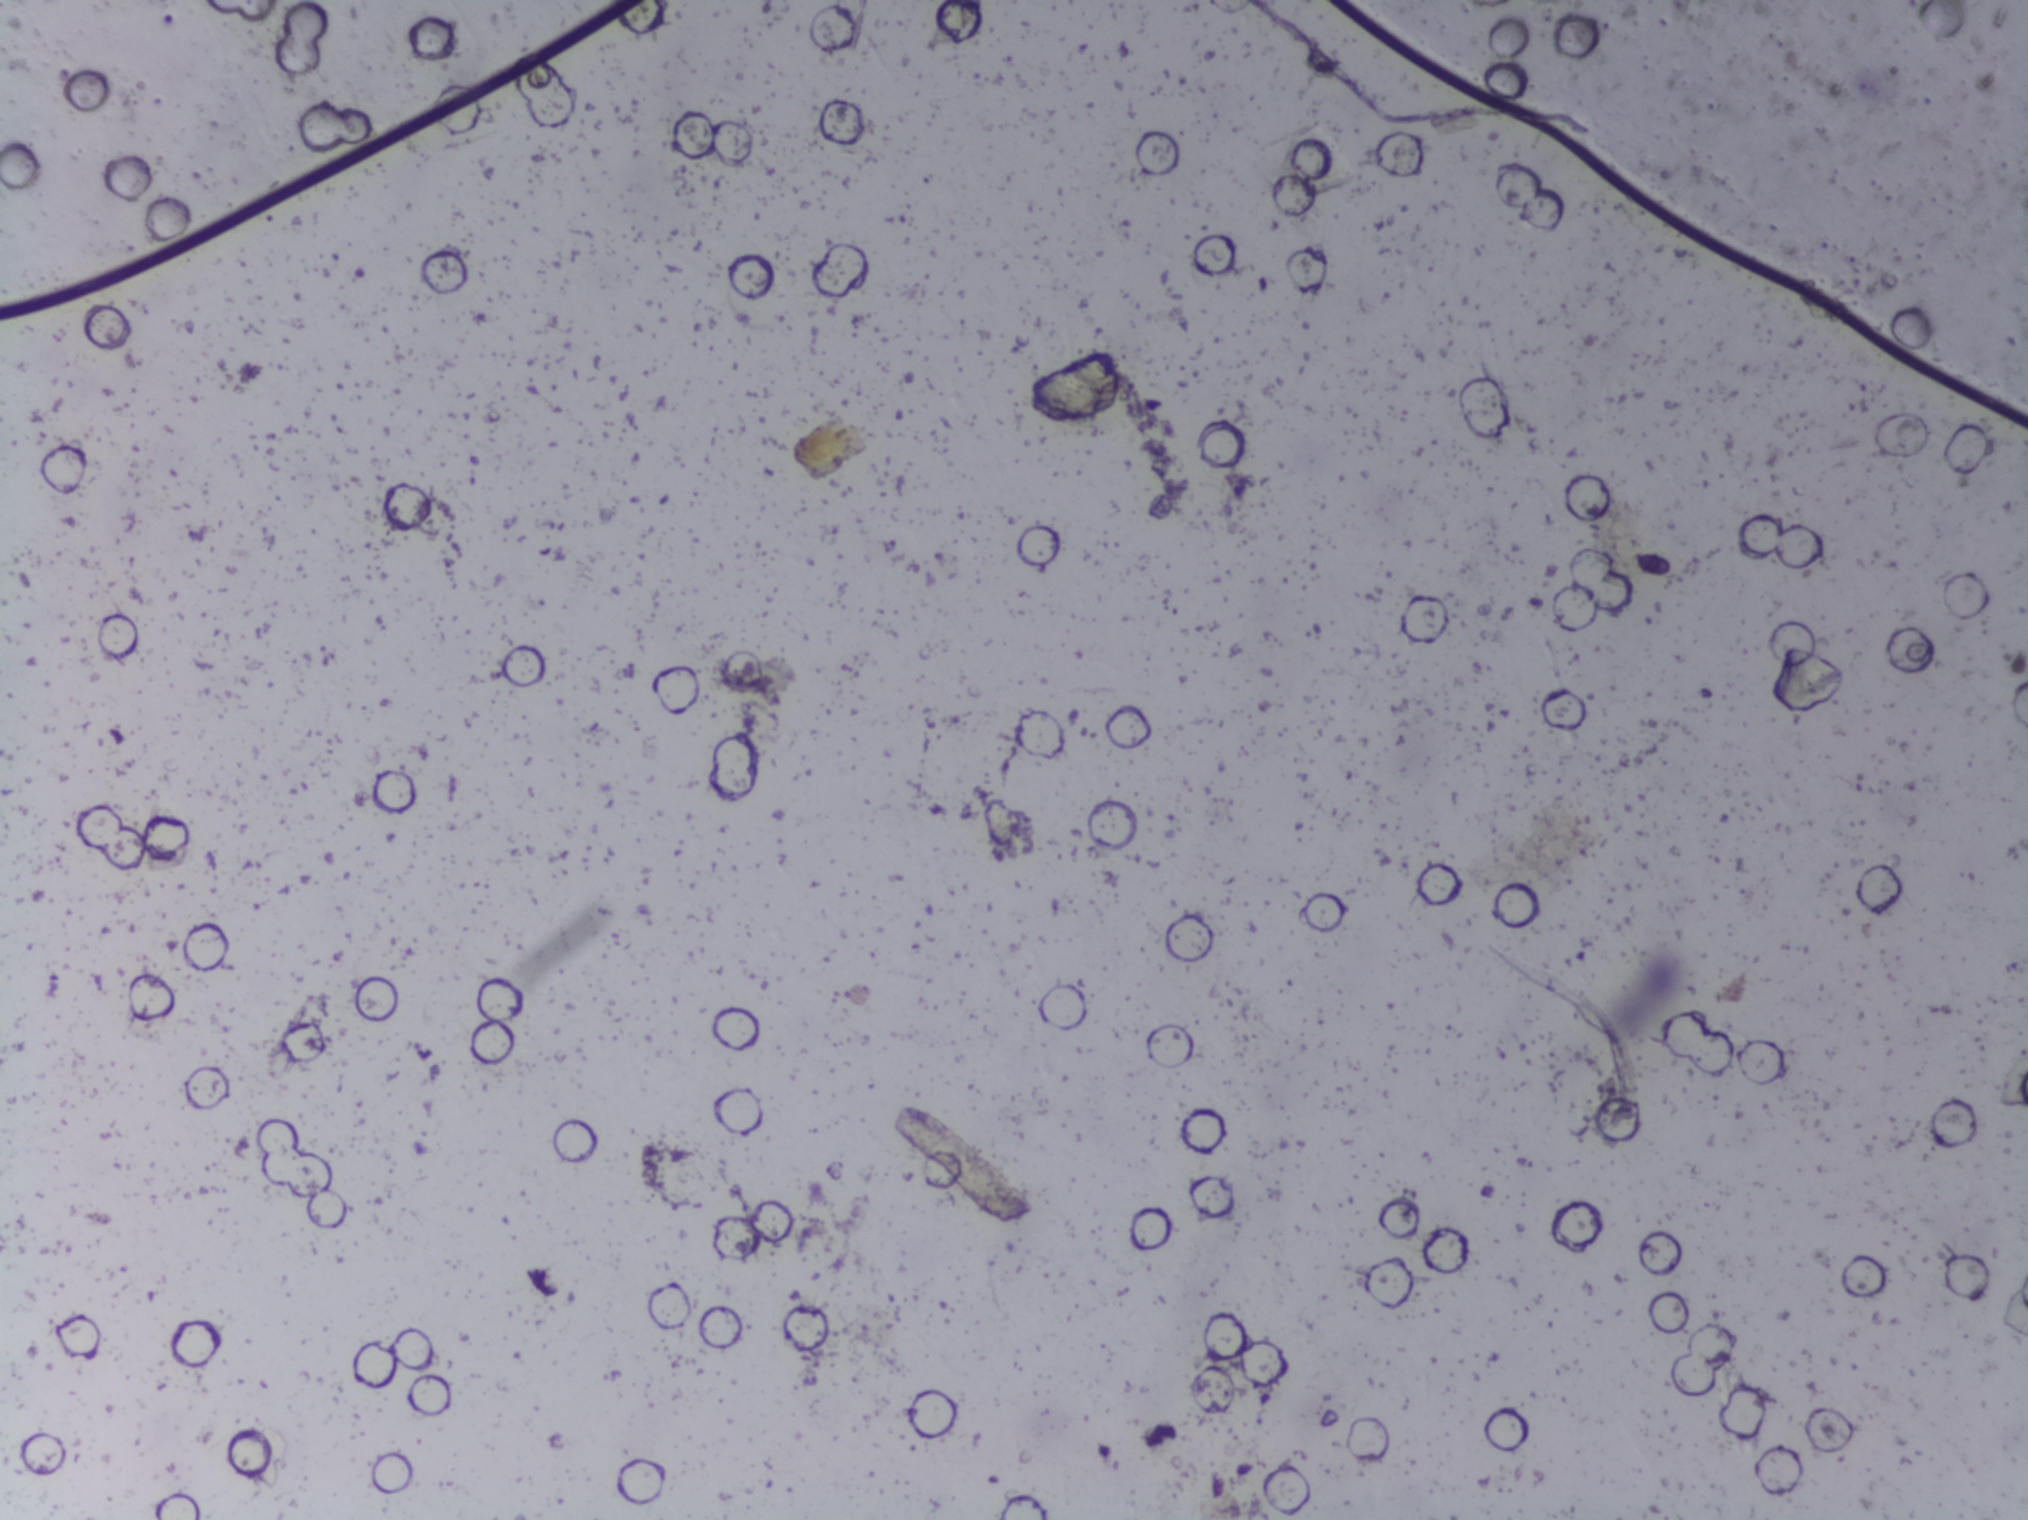
Photograph from an automated digital microscope: urine filter membrane, 4× objective. Field of view: about 1.5 mm wide and 1.1 mm high.
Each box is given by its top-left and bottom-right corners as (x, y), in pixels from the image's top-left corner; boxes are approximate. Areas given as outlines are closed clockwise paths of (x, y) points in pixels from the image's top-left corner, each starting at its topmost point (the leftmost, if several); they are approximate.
No area of this image was outlined as a Schistosoma egg.